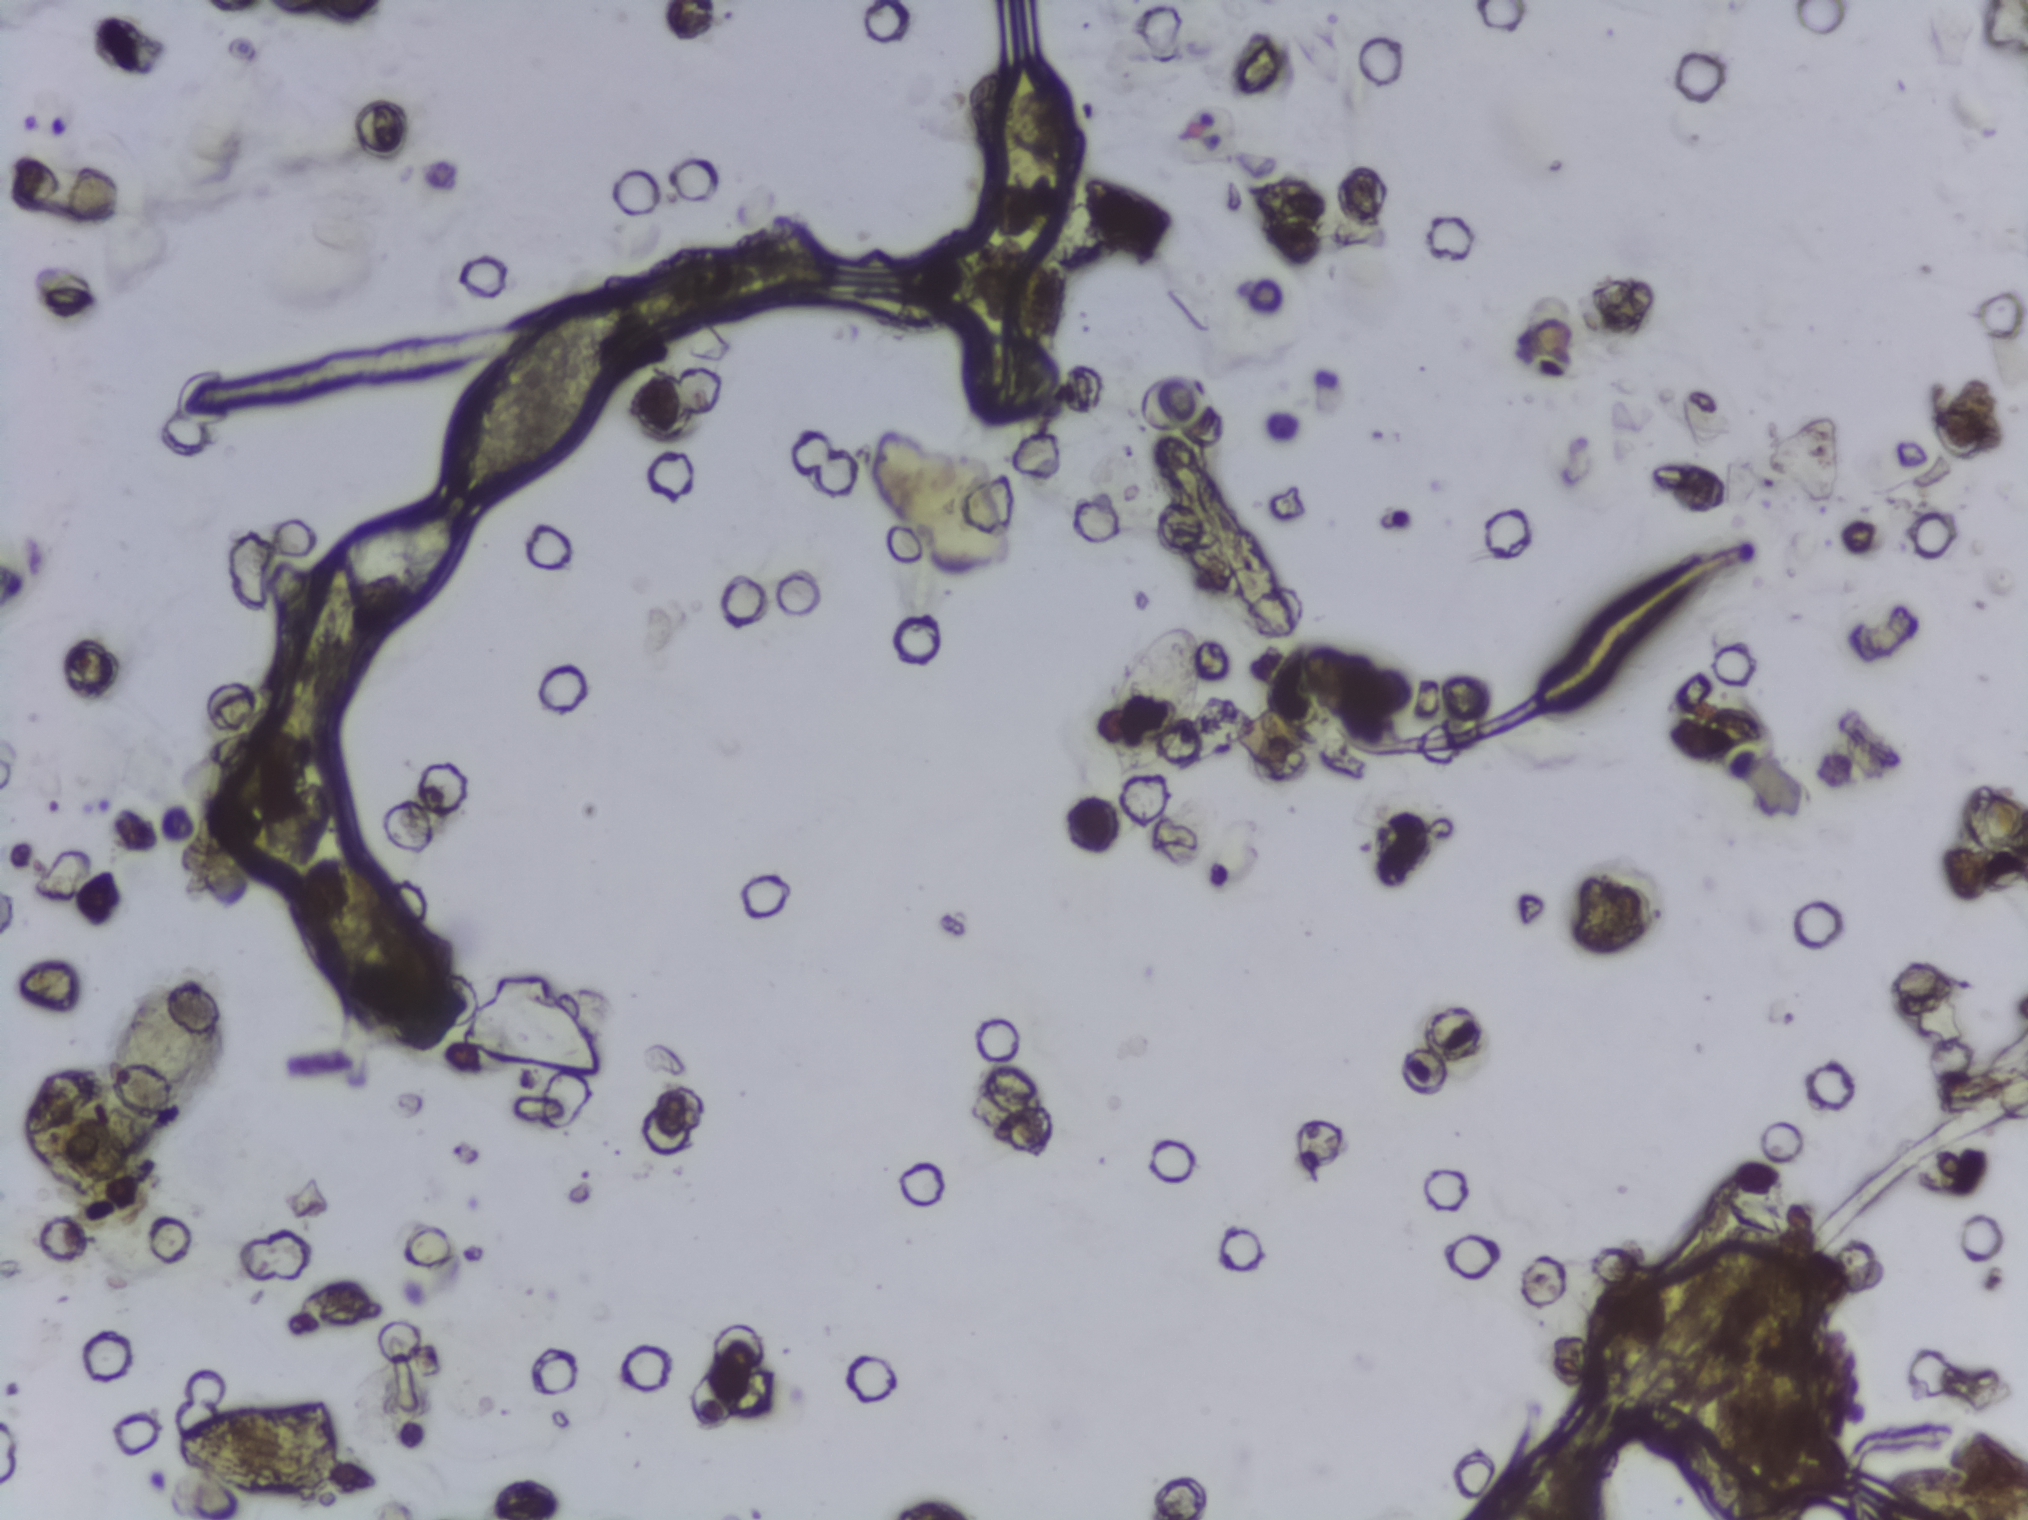
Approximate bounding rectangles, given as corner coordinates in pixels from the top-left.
Schistosoma eggs are outlined in one area of this image: (x1=1081, y1=624, x2=1214, y2=781). Eggs that touch can end up inside the same outlined area. A marked egg may occasionally be S. mansoni rather than S. haematobium.
Microscope photograph (4× objective) of a membrane that a urine sample was filtered through. The field of view is about 1.5 mm × 1.1 mm.